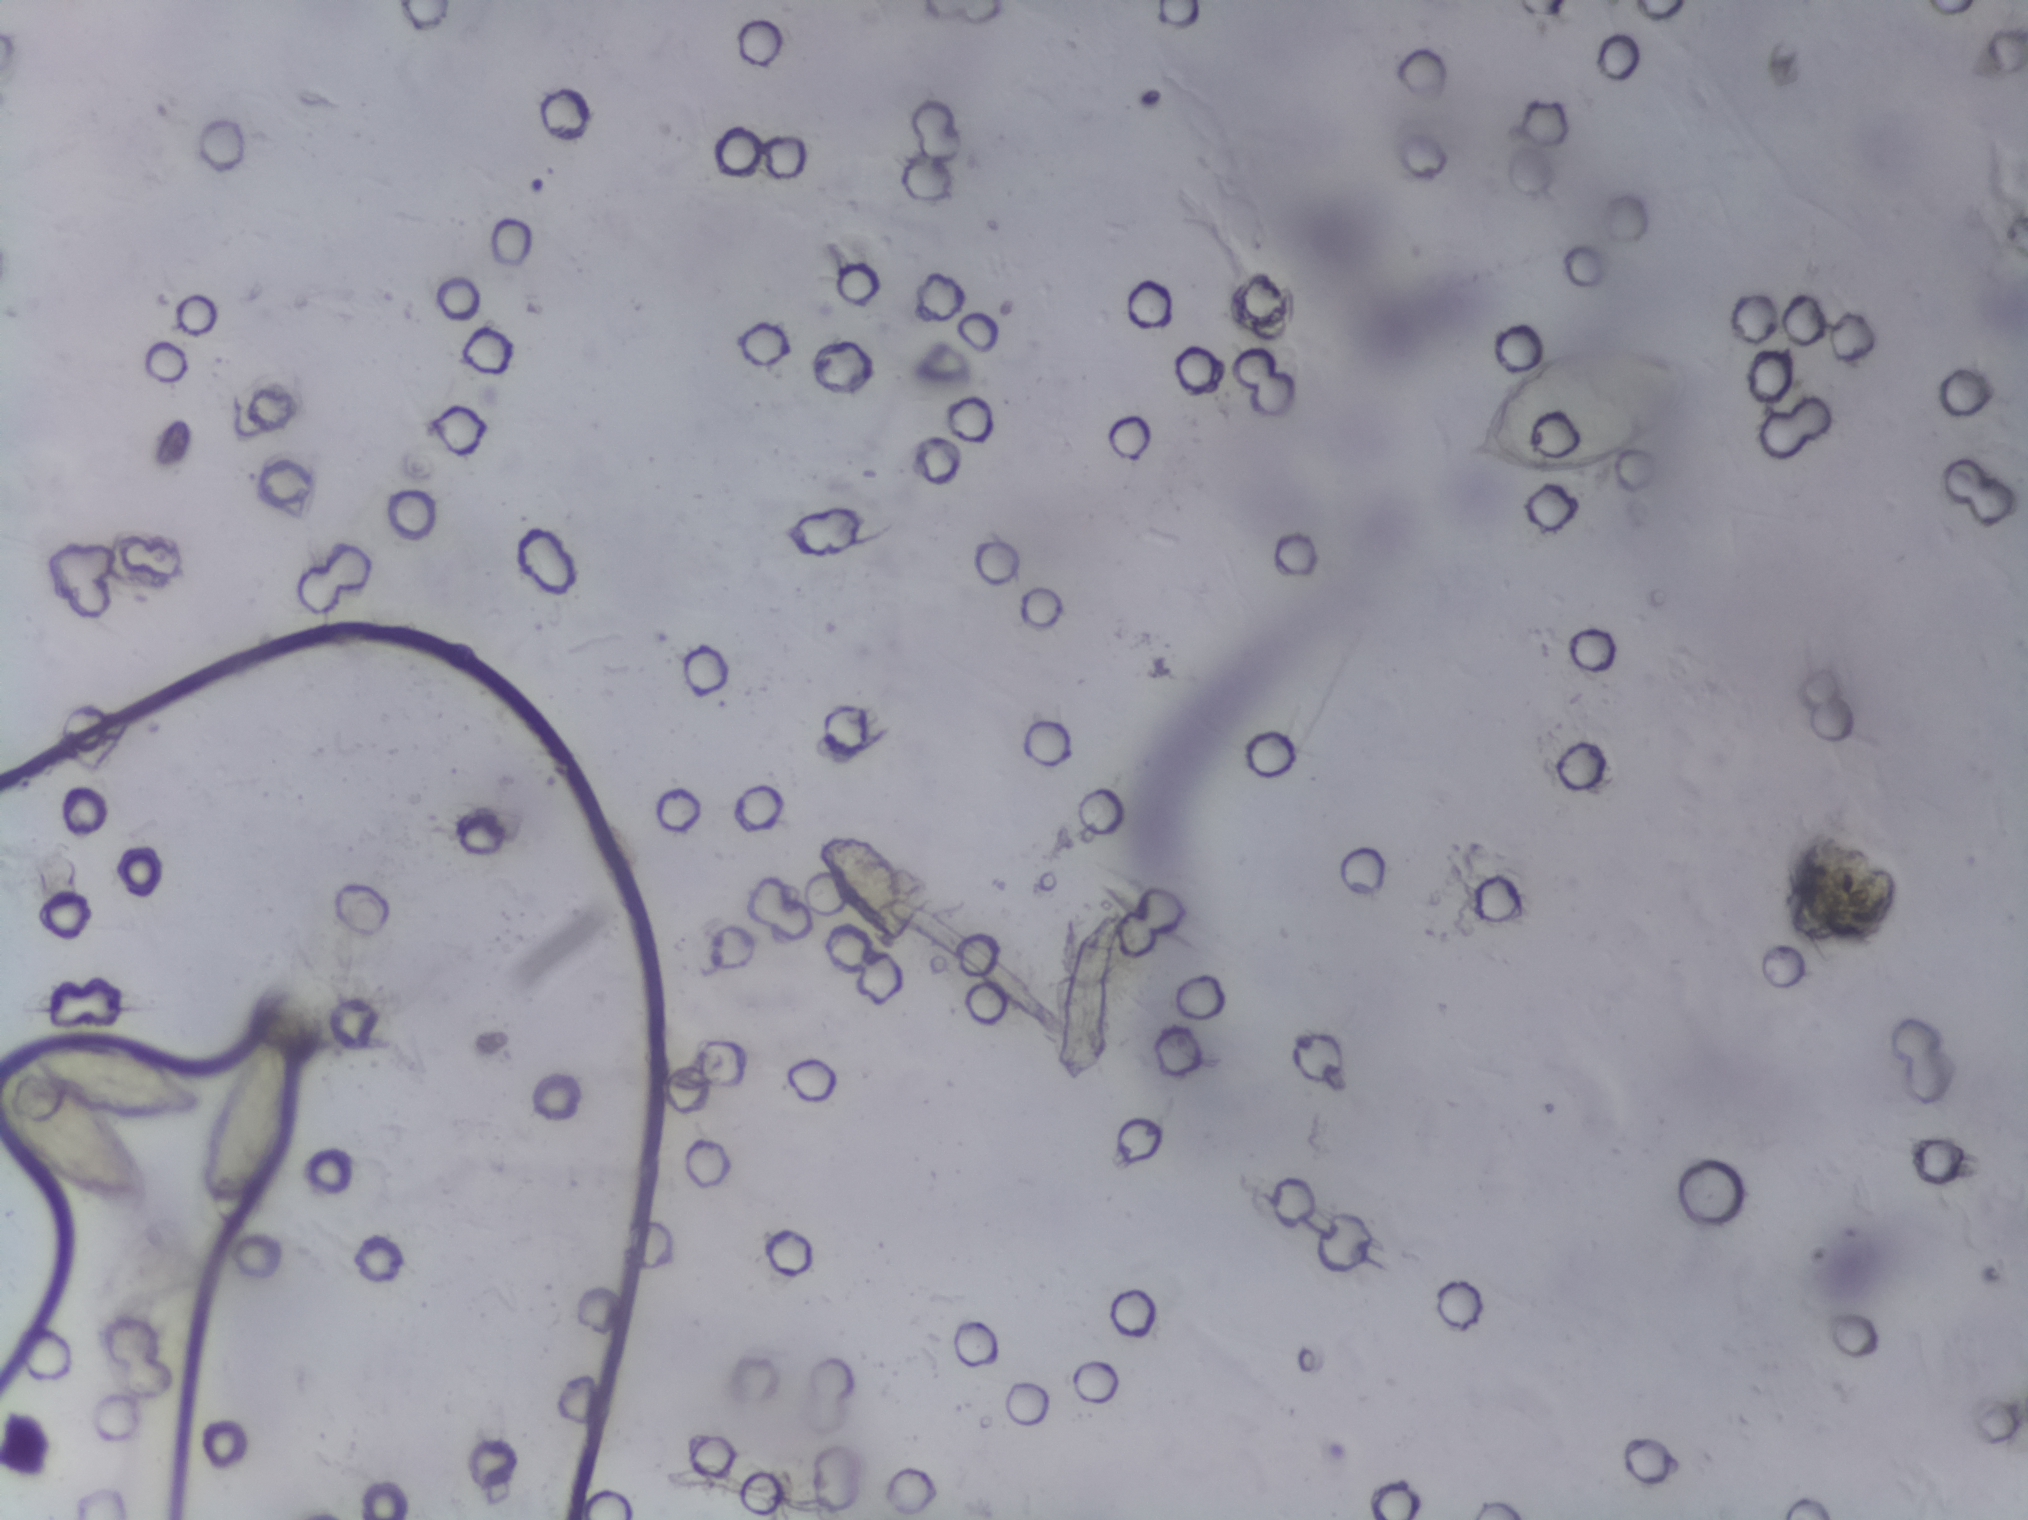
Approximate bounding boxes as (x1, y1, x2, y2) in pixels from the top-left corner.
Three areas of this image are outlined as Schistosoma eggs, from left to right: (0, 1035, 205, 1212) (reaching the left edge of the frame); (202, 1013, 299, 1234); (1459, 347, 1698, 476). Eggs that touch can end up inside the same outlined area.
Urine filter membrane photographed through a 4× microscope objective.